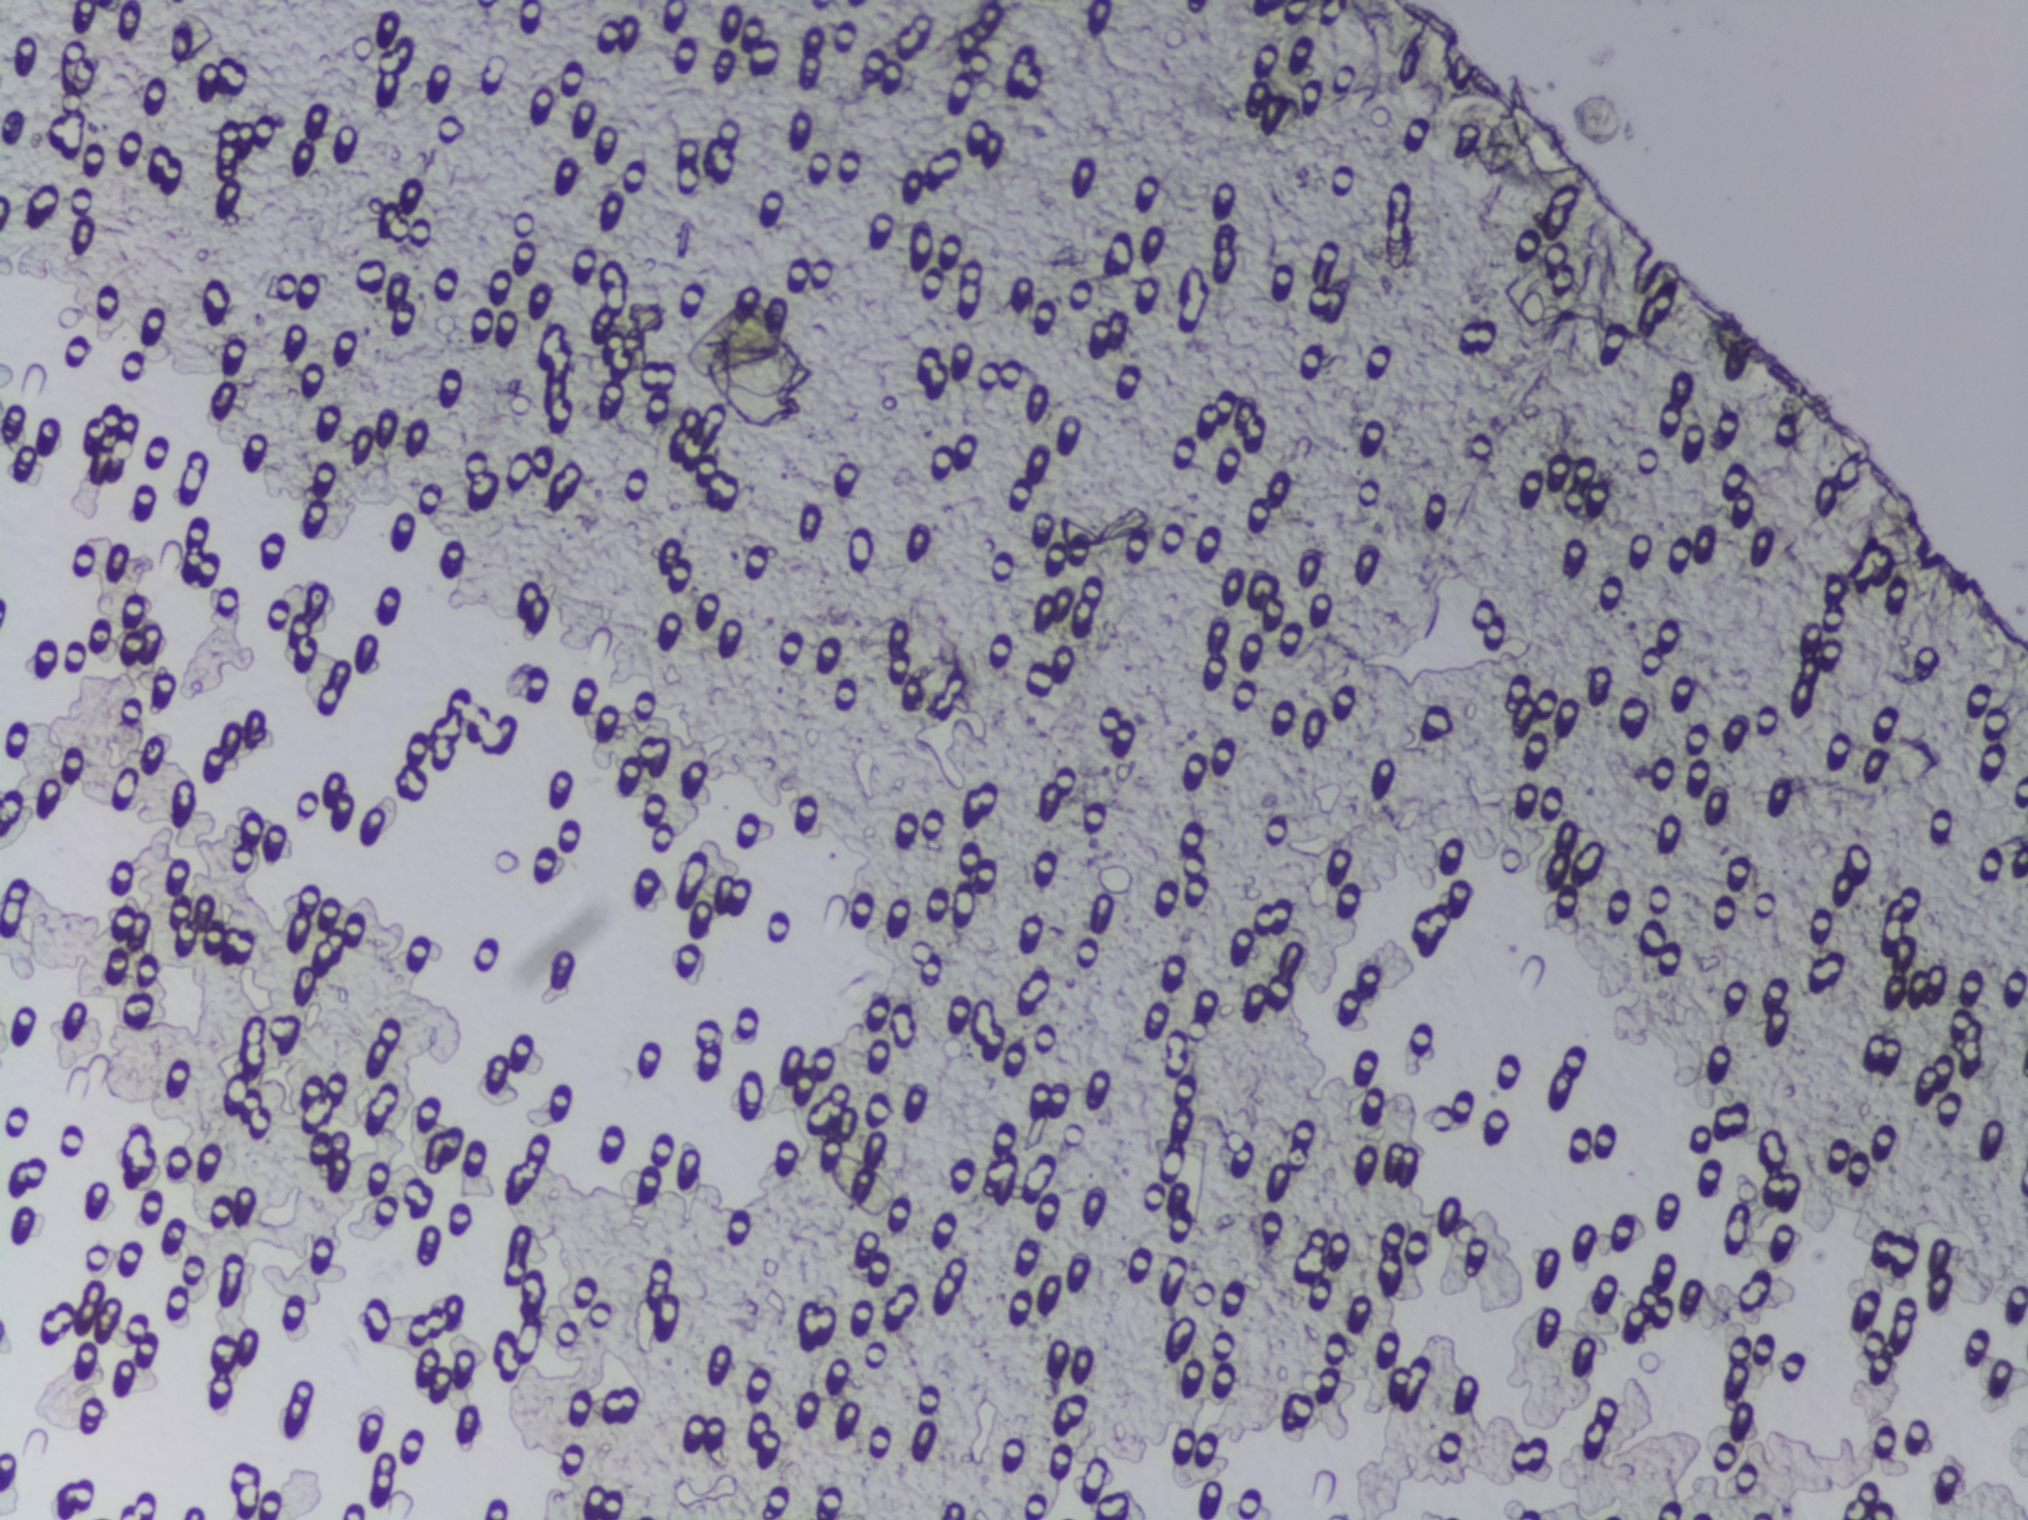
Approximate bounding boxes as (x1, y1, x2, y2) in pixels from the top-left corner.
Schistosoma eggs: none outlined.
One field of view of a urine filter membrane, 4× objective, 2028 × 1520 pixels. The field of view is about 1.5 mm × 1.1 mm.